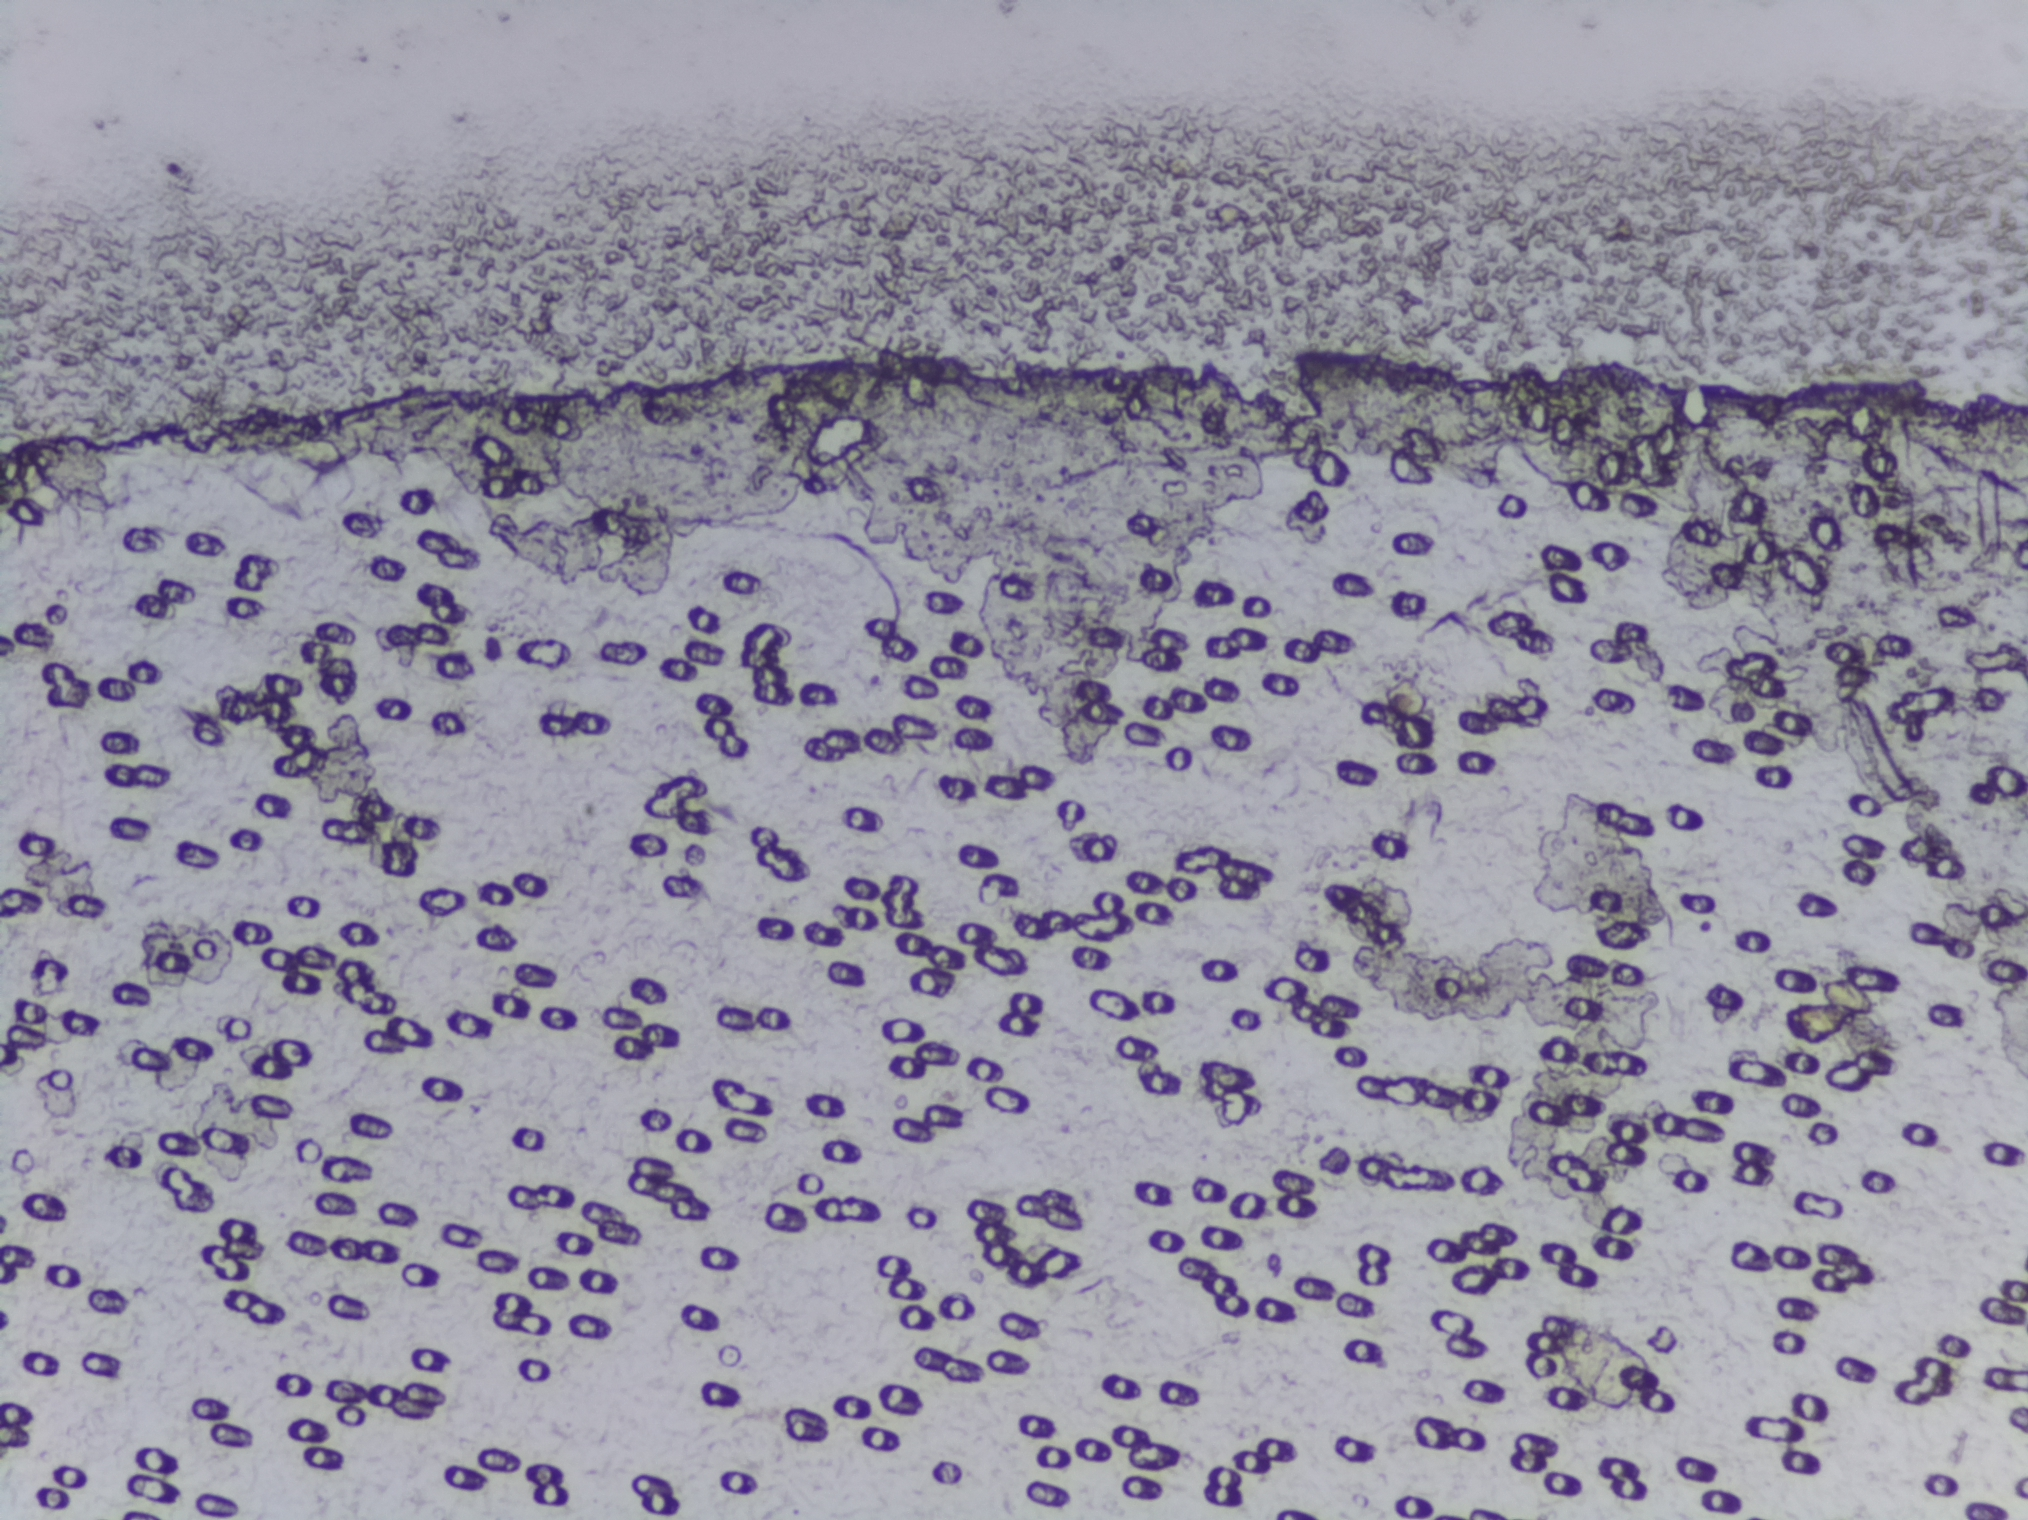
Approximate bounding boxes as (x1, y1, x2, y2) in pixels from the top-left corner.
Schistosoma eggs: none outlined.
Photograph from an automated digital microscope: urine filter membrane, 4× objective. The field of view is about 1.5 mm × 1.1 mm.